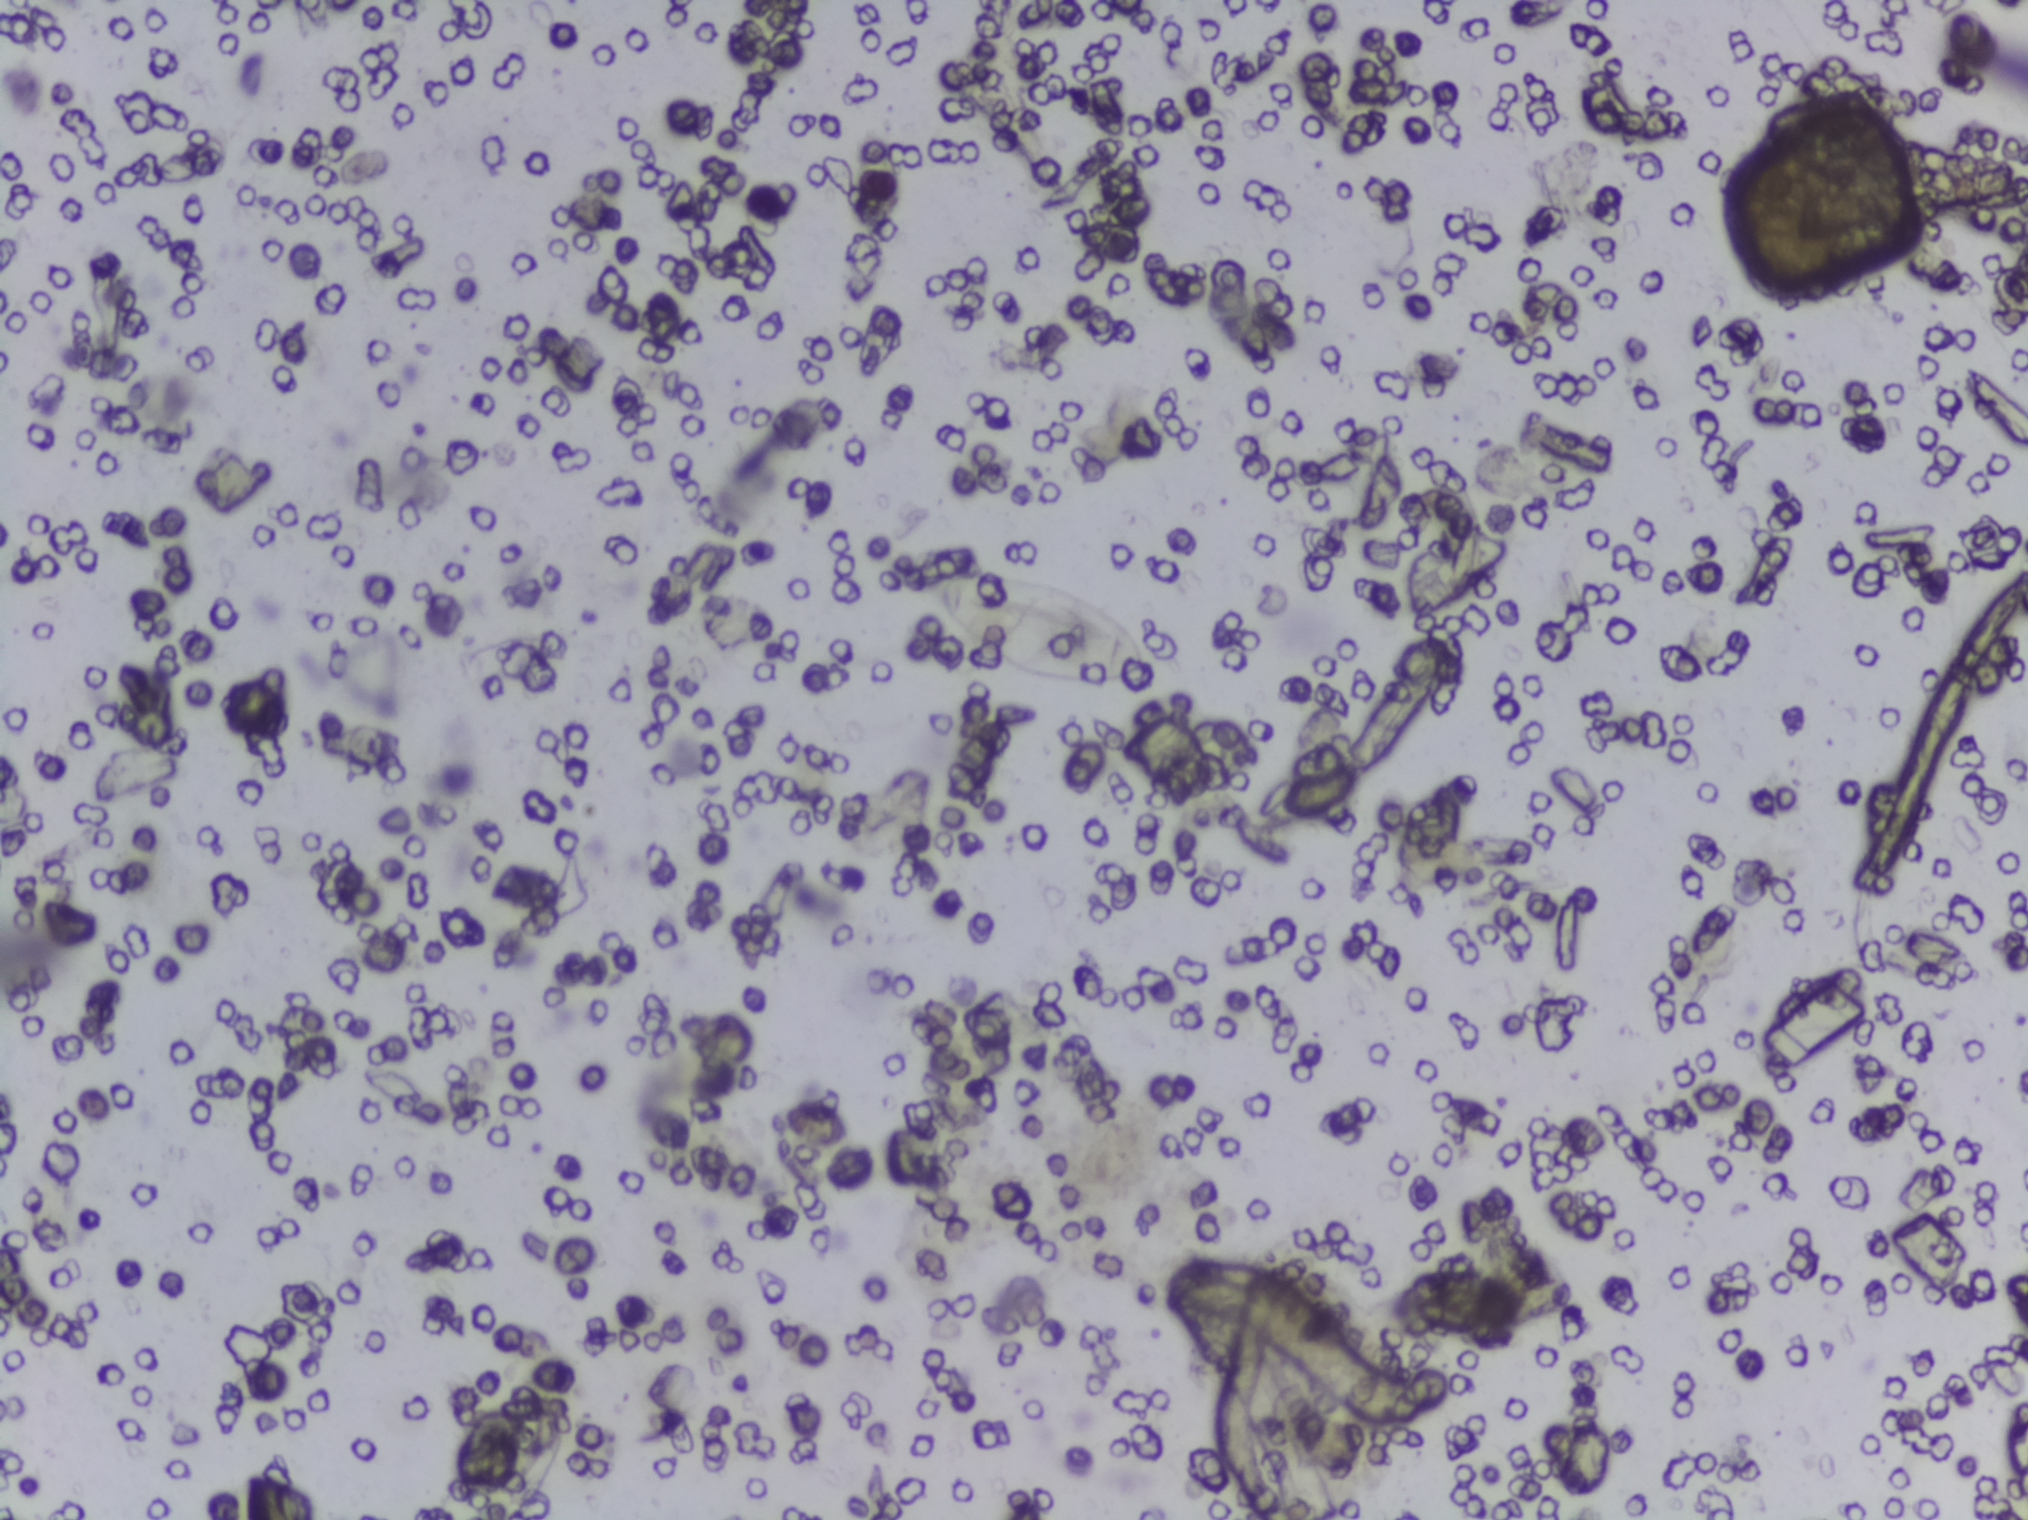
Urine filtration membrane under a 4× objective, photographed by an automated digital microscope.
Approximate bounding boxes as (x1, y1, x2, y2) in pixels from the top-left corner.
Areas outlined as Schistosoma eggs: (923, 567, 1154, 695). About 0.6% of the image's pixels are marked (the marked pixels themselves, not the box around them). A single outlined area may contain several eggs.